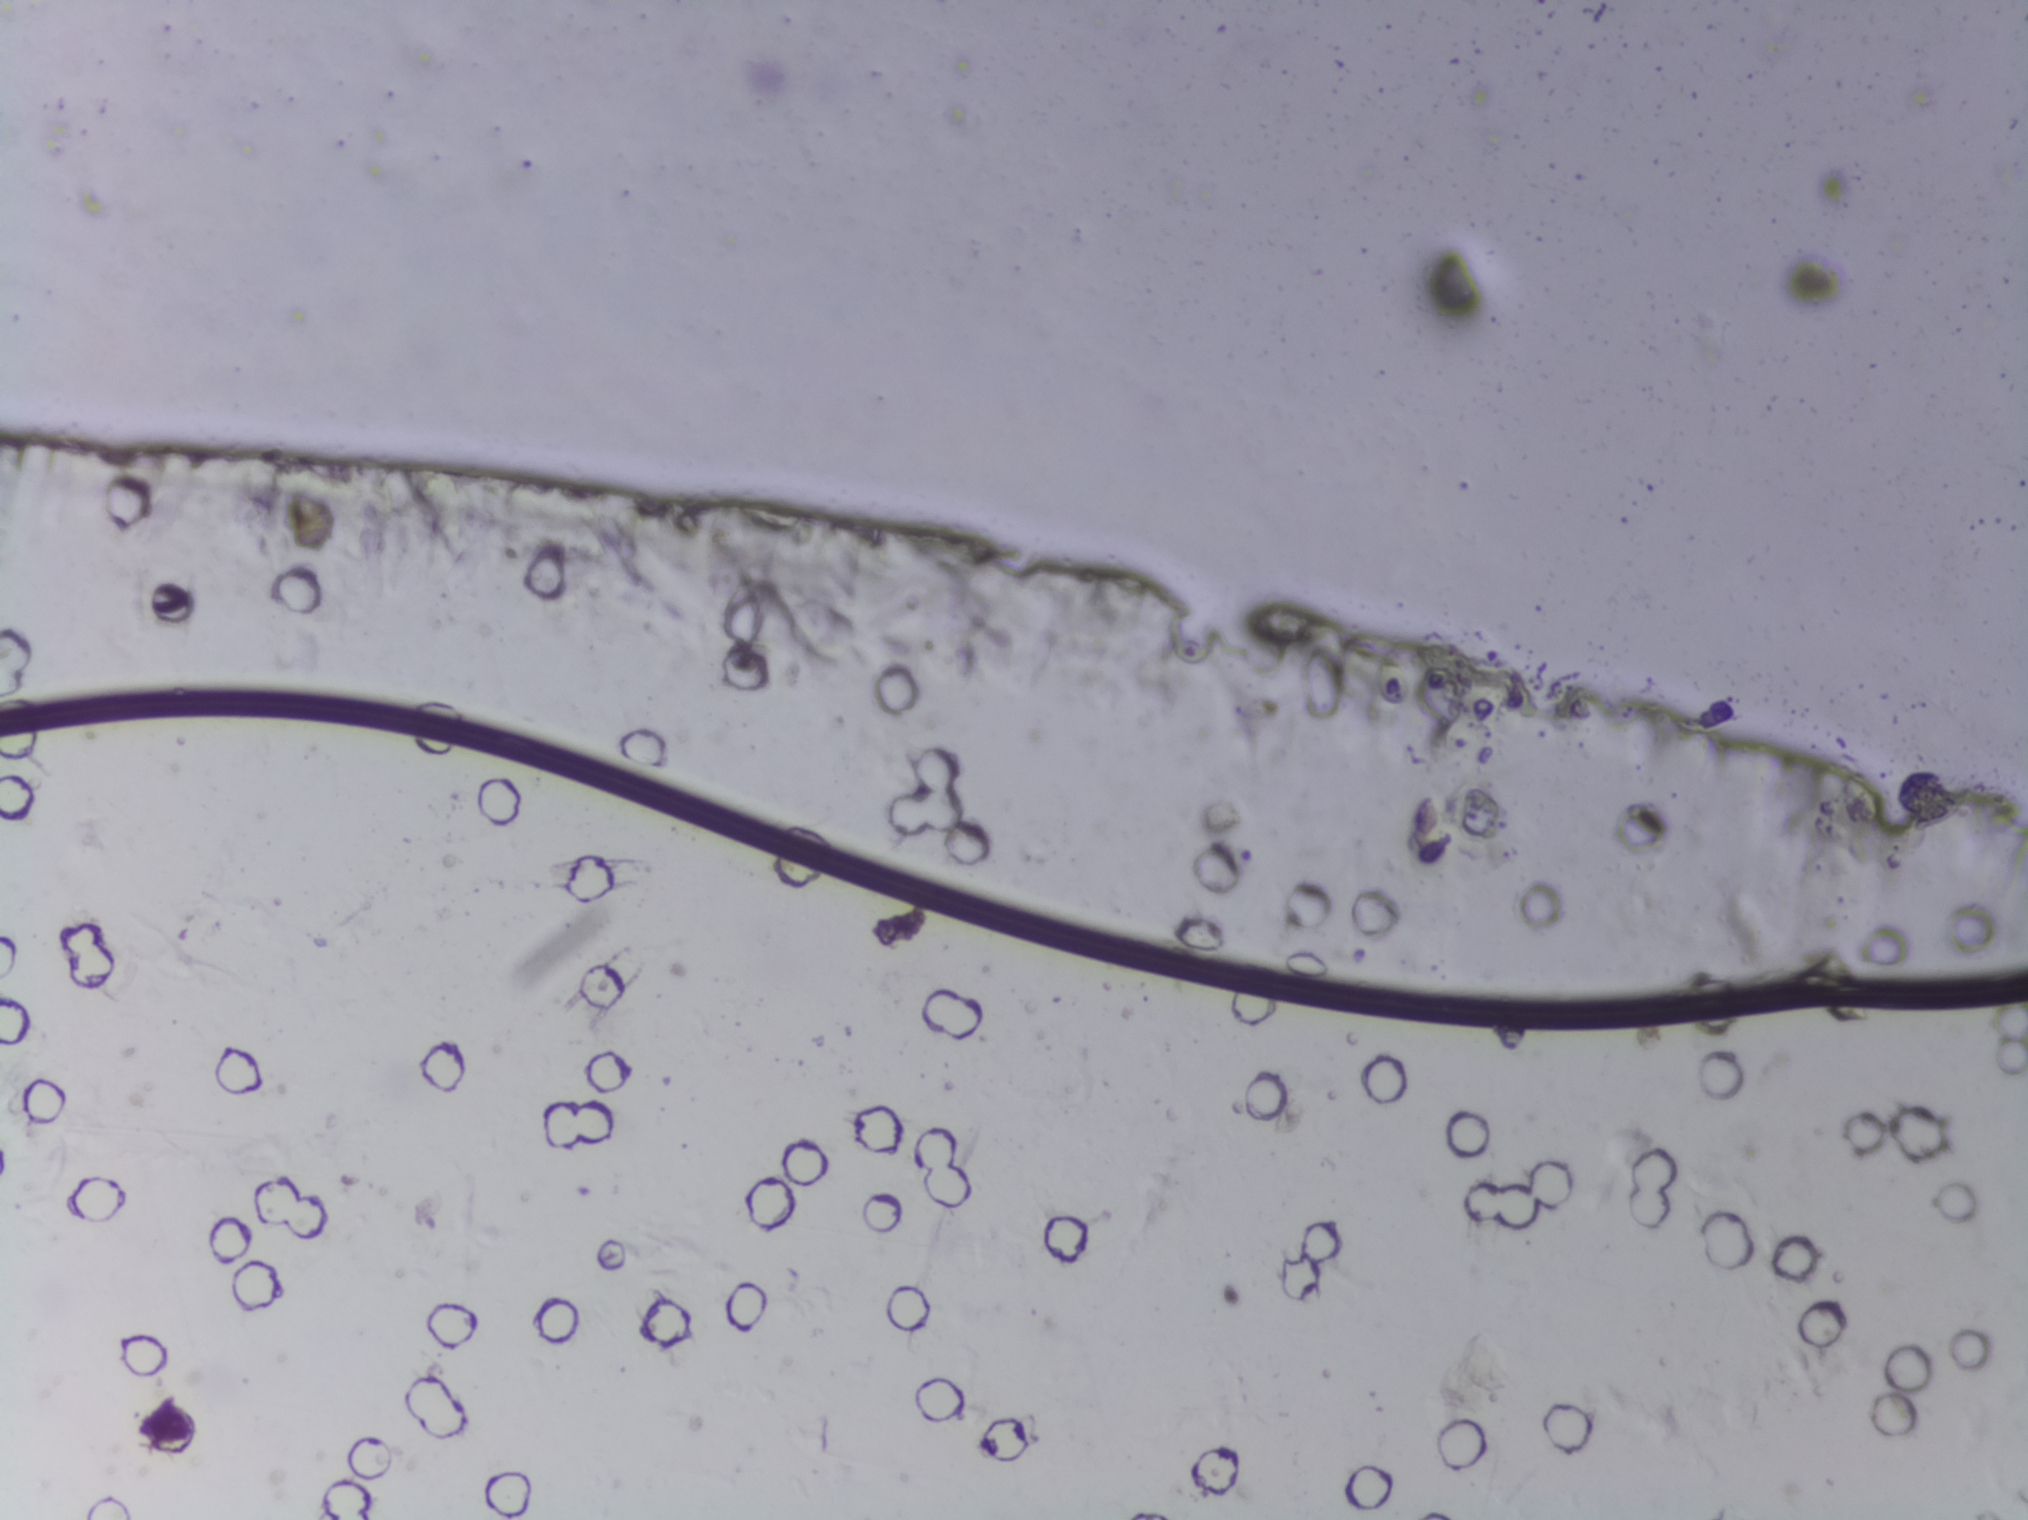
One field of view of a urine filter membrane, 4× objective, 2028 × 1520 pixels.
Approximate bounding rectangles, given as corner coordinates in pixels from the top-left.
Schistosoma eggs: none outlined.